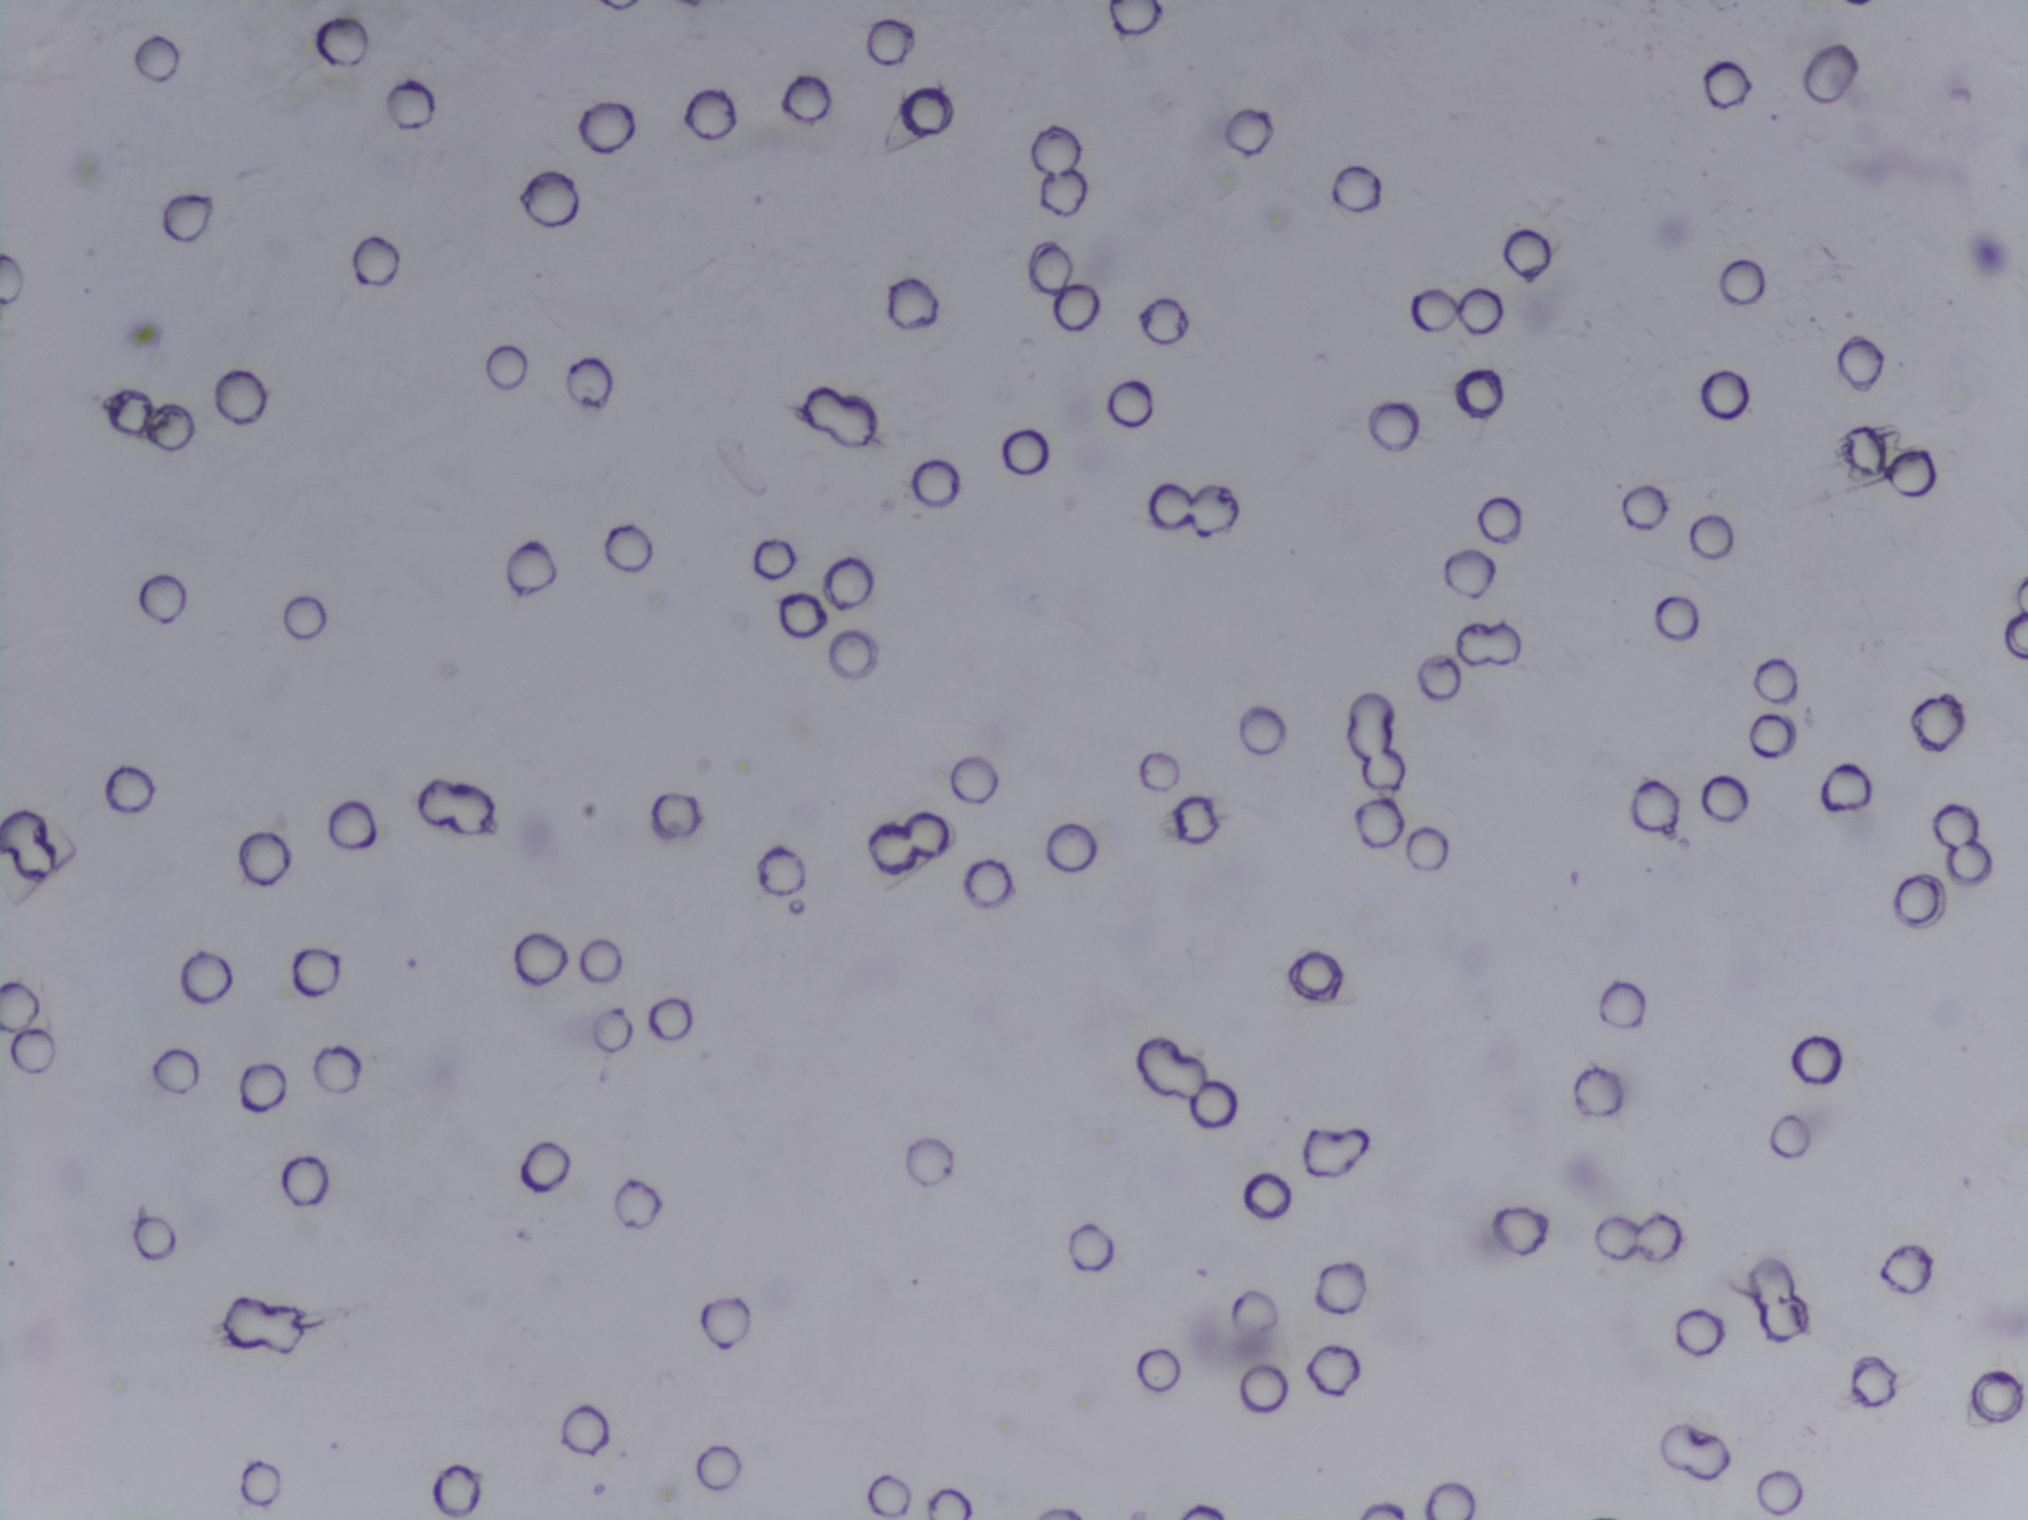
Urine filter membrane photographed through a 4× microscope objective.
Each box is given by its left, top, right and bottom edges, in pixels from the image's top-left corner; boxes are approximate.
No area of this image was outlined as a Schistosoma egg.